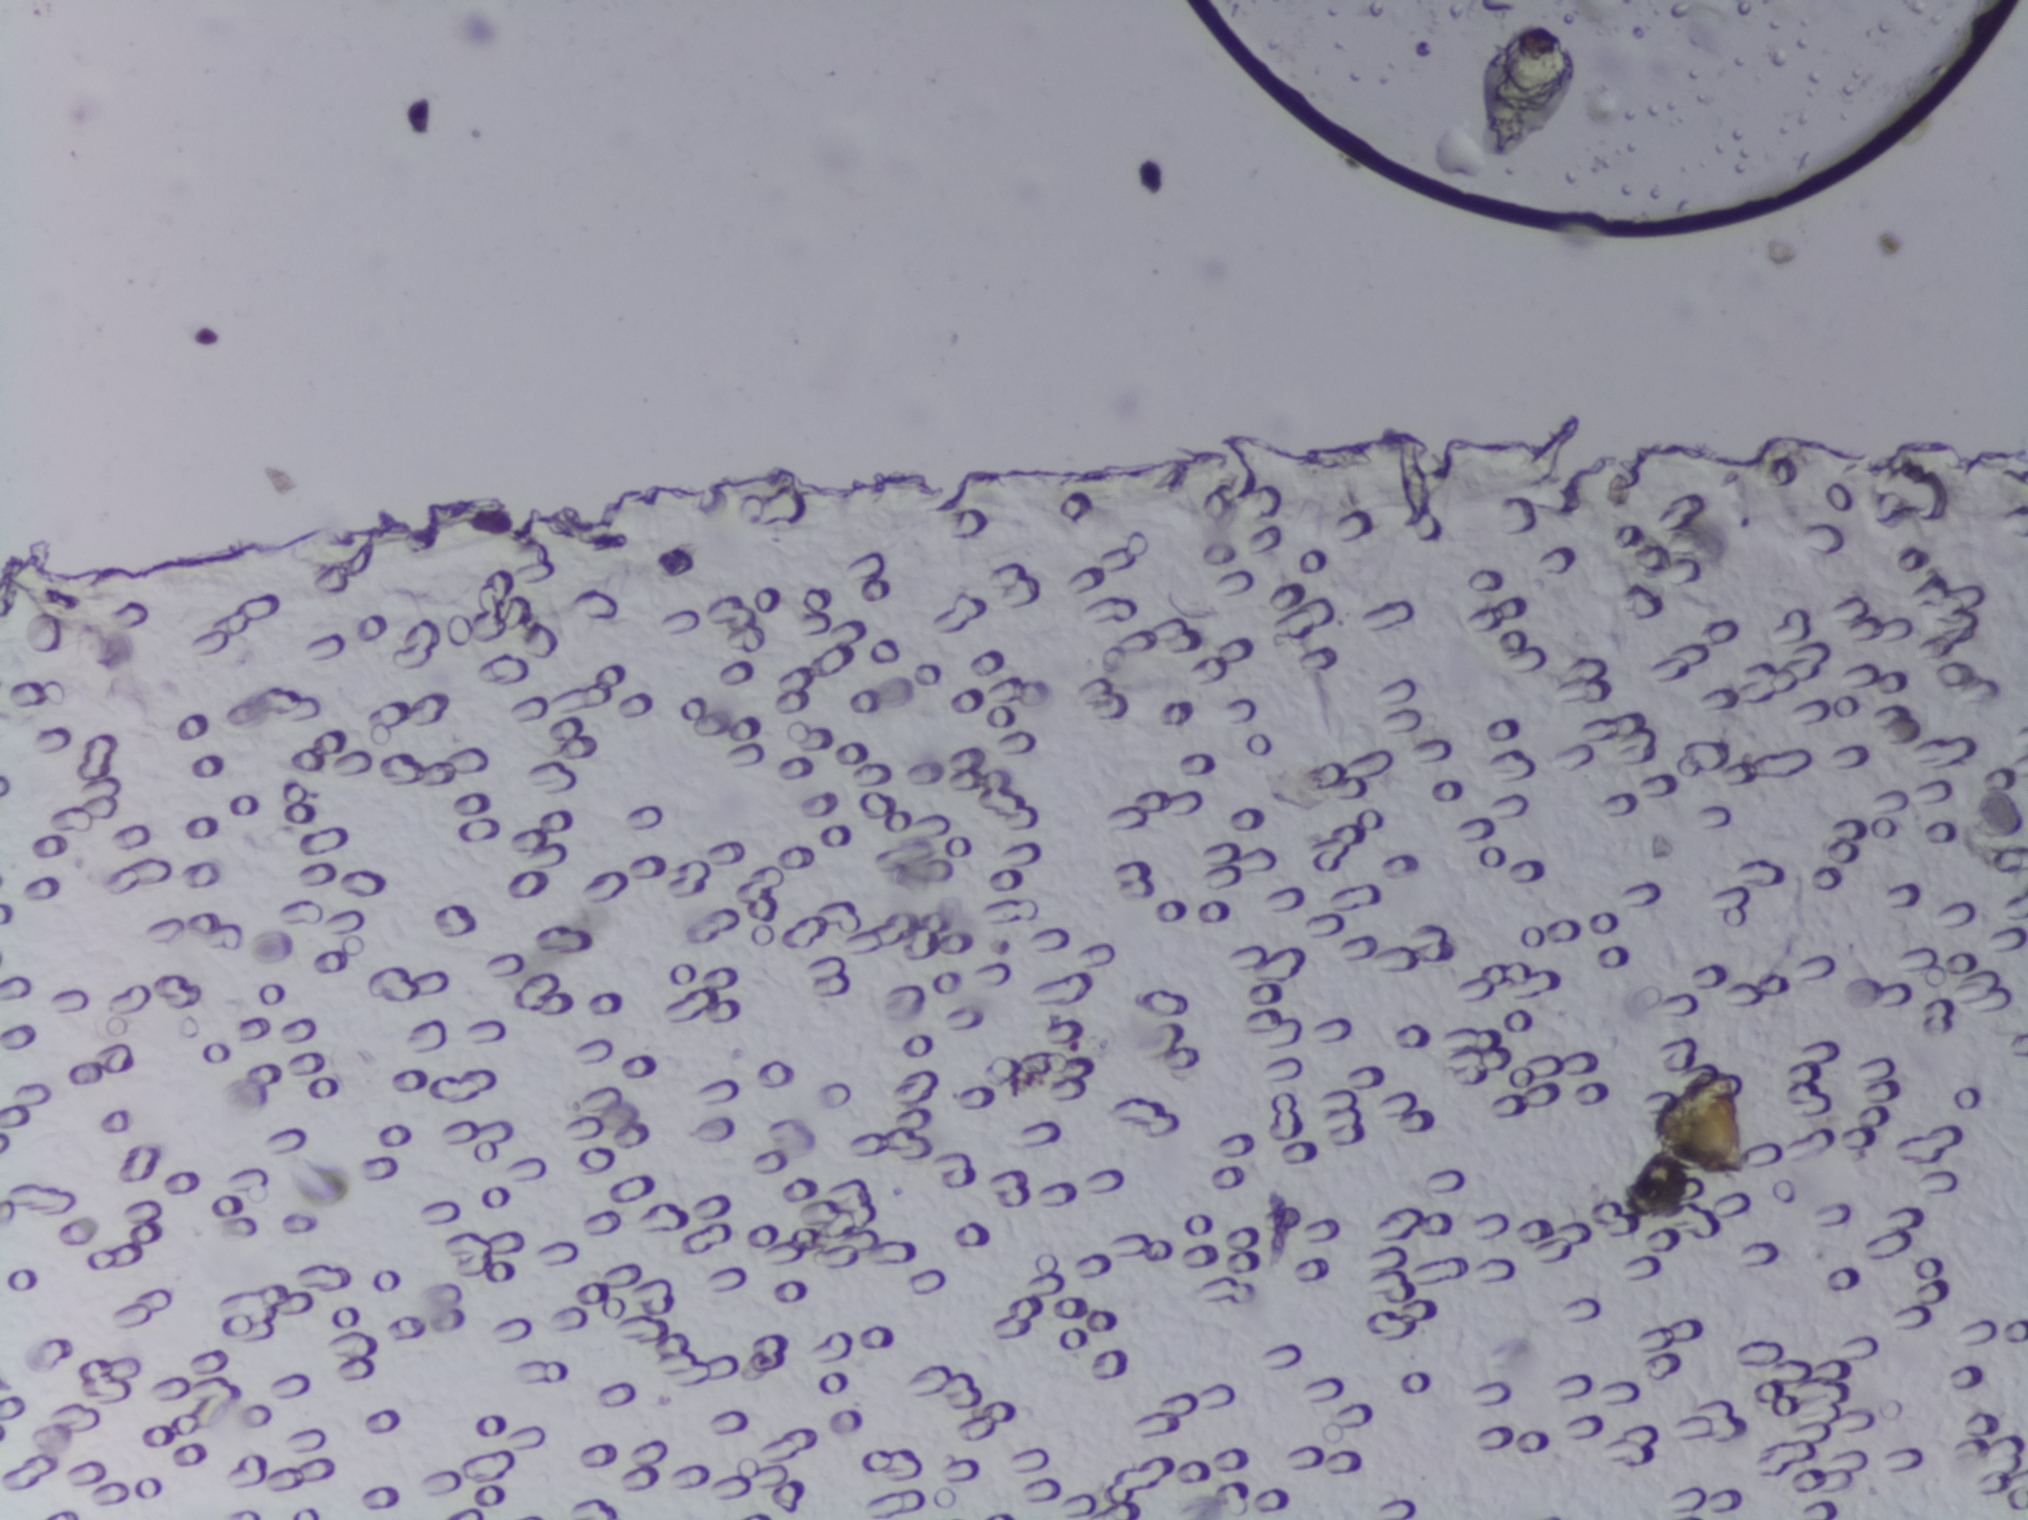
Photomicrograph of a urine filtration membrane, 4× objective.
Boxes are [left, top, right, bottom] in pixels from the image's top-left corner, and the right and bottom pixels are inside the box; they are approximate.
Schistosoma eggs: none outlined.